Urine filtration membrane under a 4× objective, photographed by an automated digital microscope.
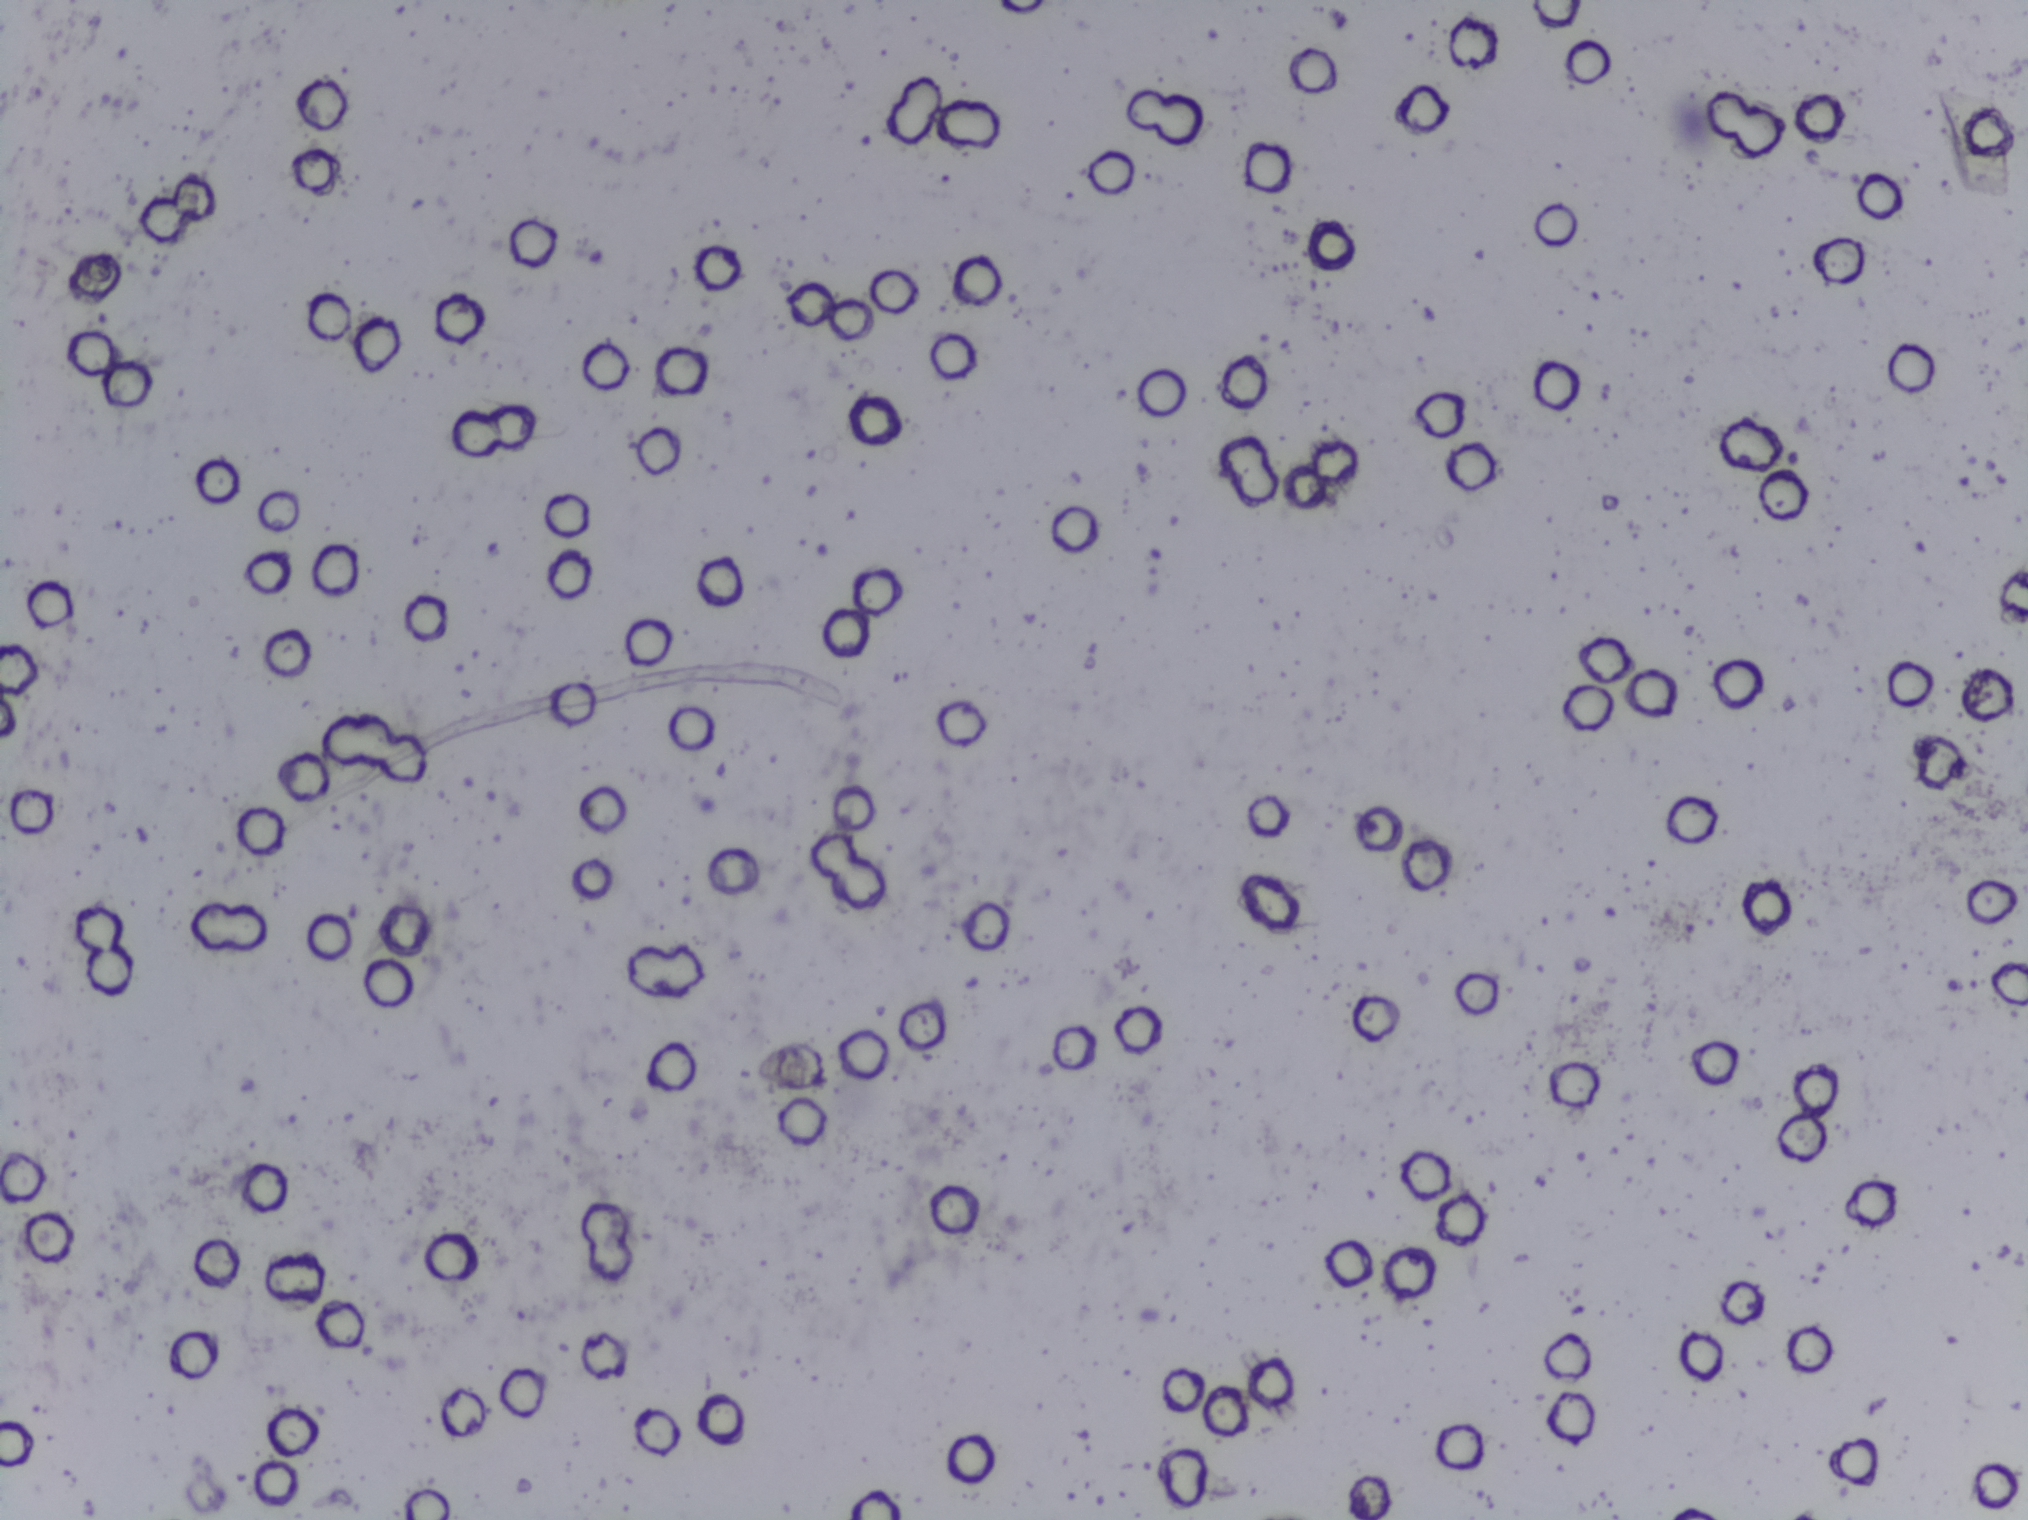
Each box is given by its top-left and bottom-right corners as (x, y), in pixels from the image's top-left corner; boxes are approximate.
The expert annotation outlines no Schistosoma egg in this image.